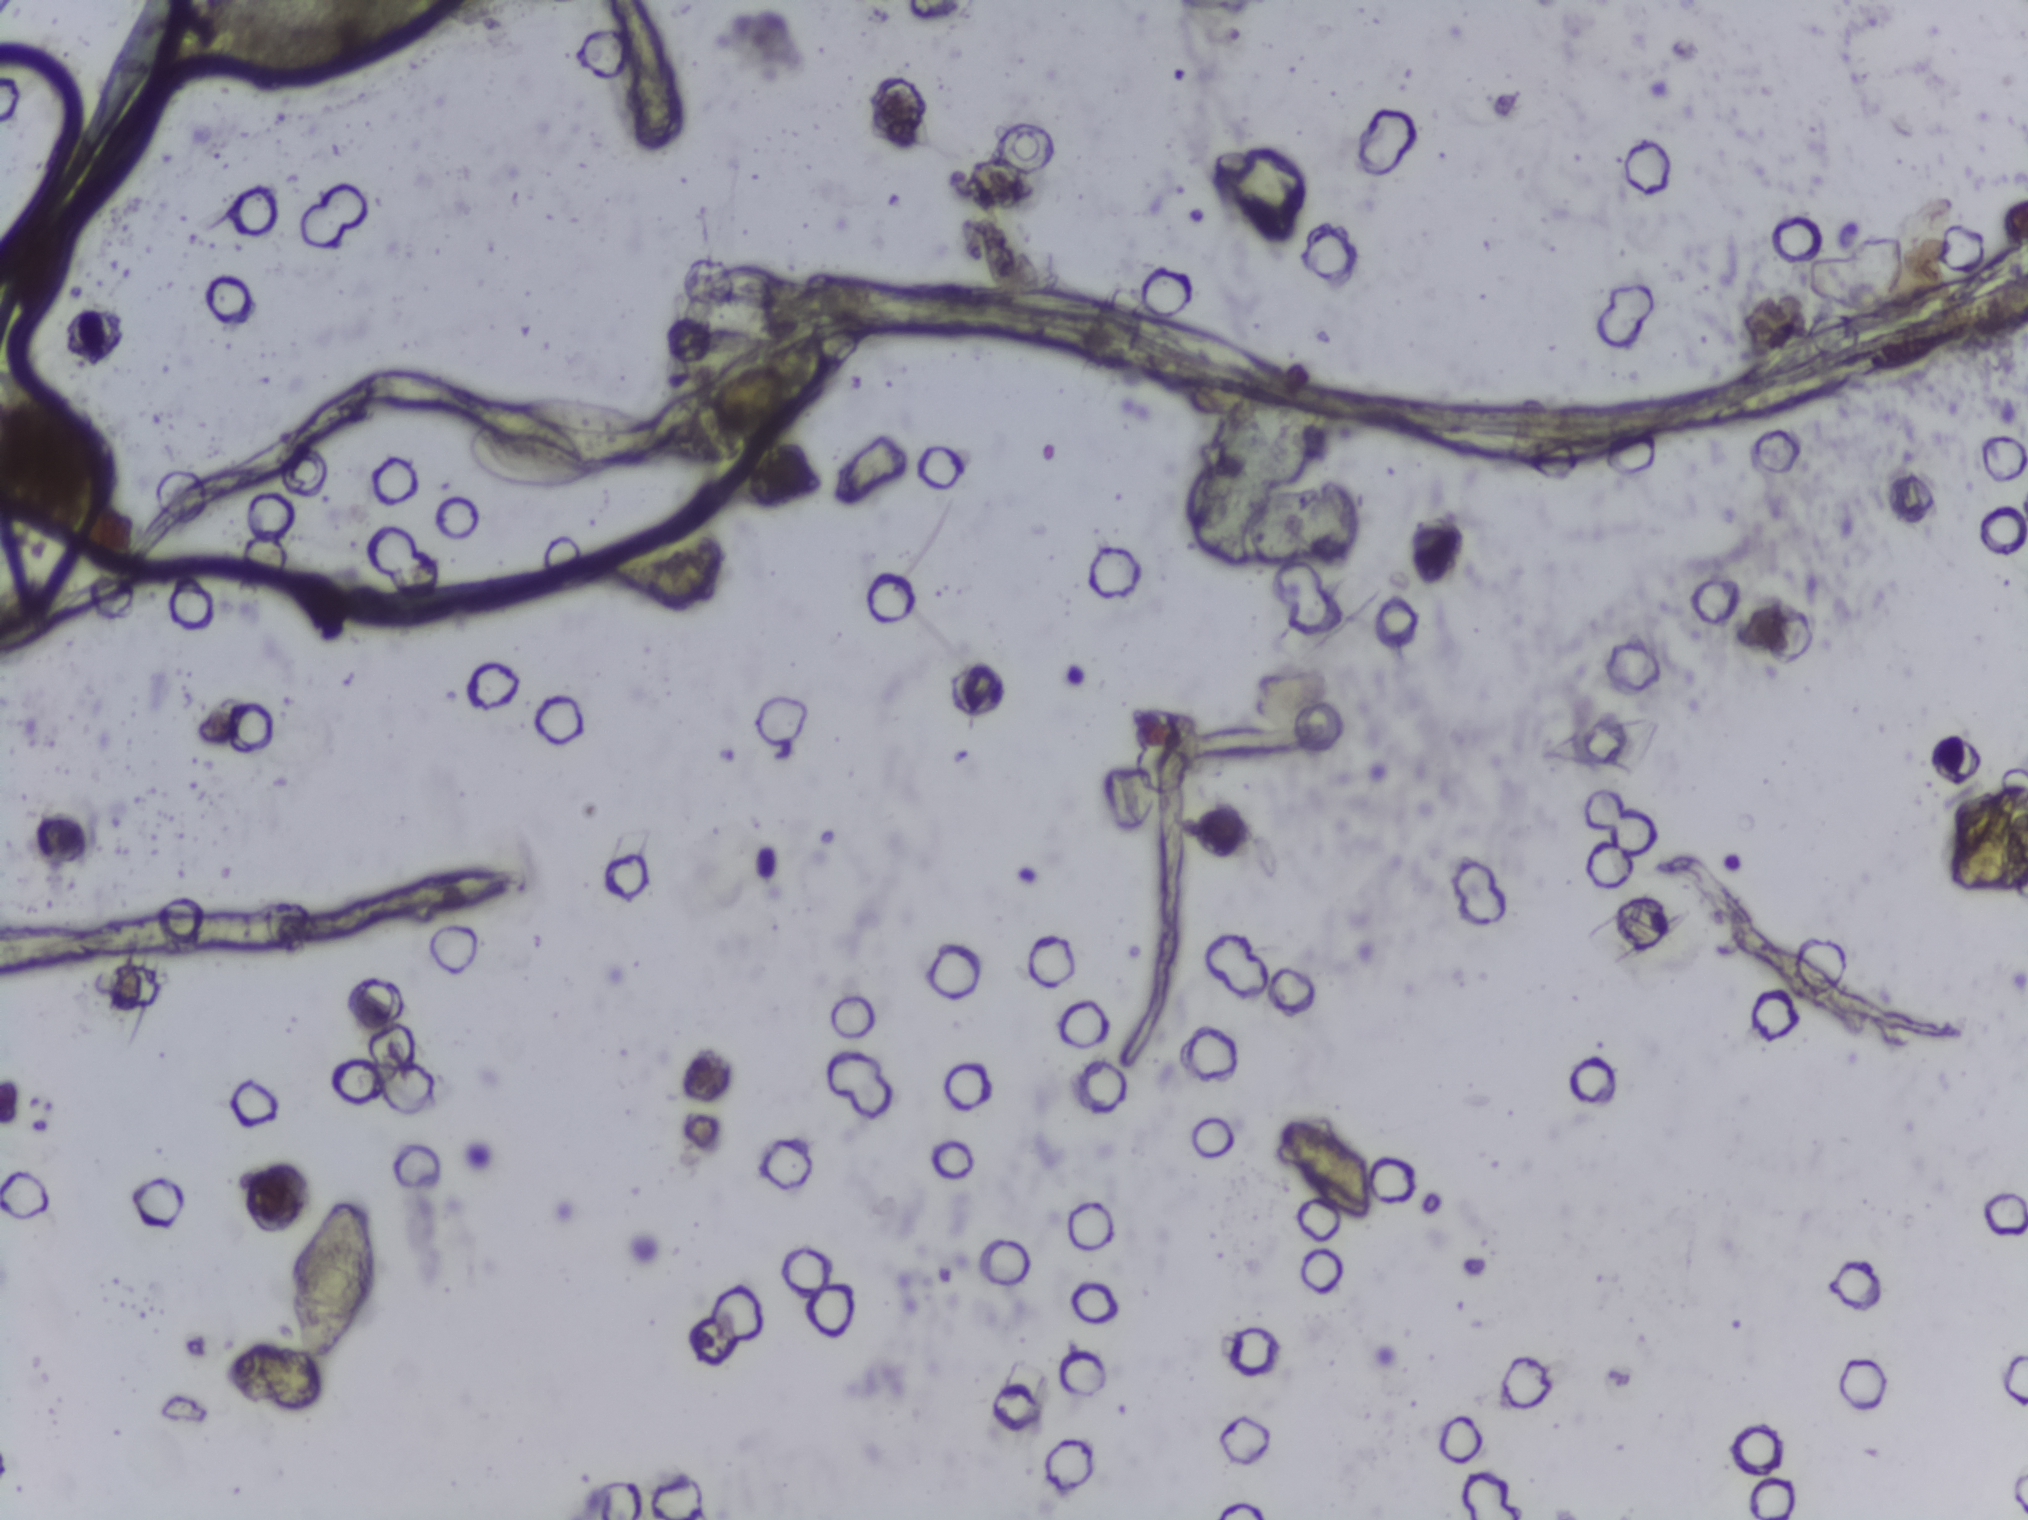
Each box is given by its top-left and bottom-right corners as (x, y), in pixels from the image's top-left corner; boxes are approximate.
Schistosoma eggs are outlined in the expert annotation at top-left (290, 1195), bottom-right (380, 1359) and top-left (464, 390), bottom-right (664, 492). An outlined area can hold more than one egg. Any one outlined egg may, rarely, be S. mansoni rather than S. haematobium.
Microscope photograph (4× objective) of a membrane that a urine sample was filtered through. The image covers about 1.5 × 1.1 mm of the membrane.